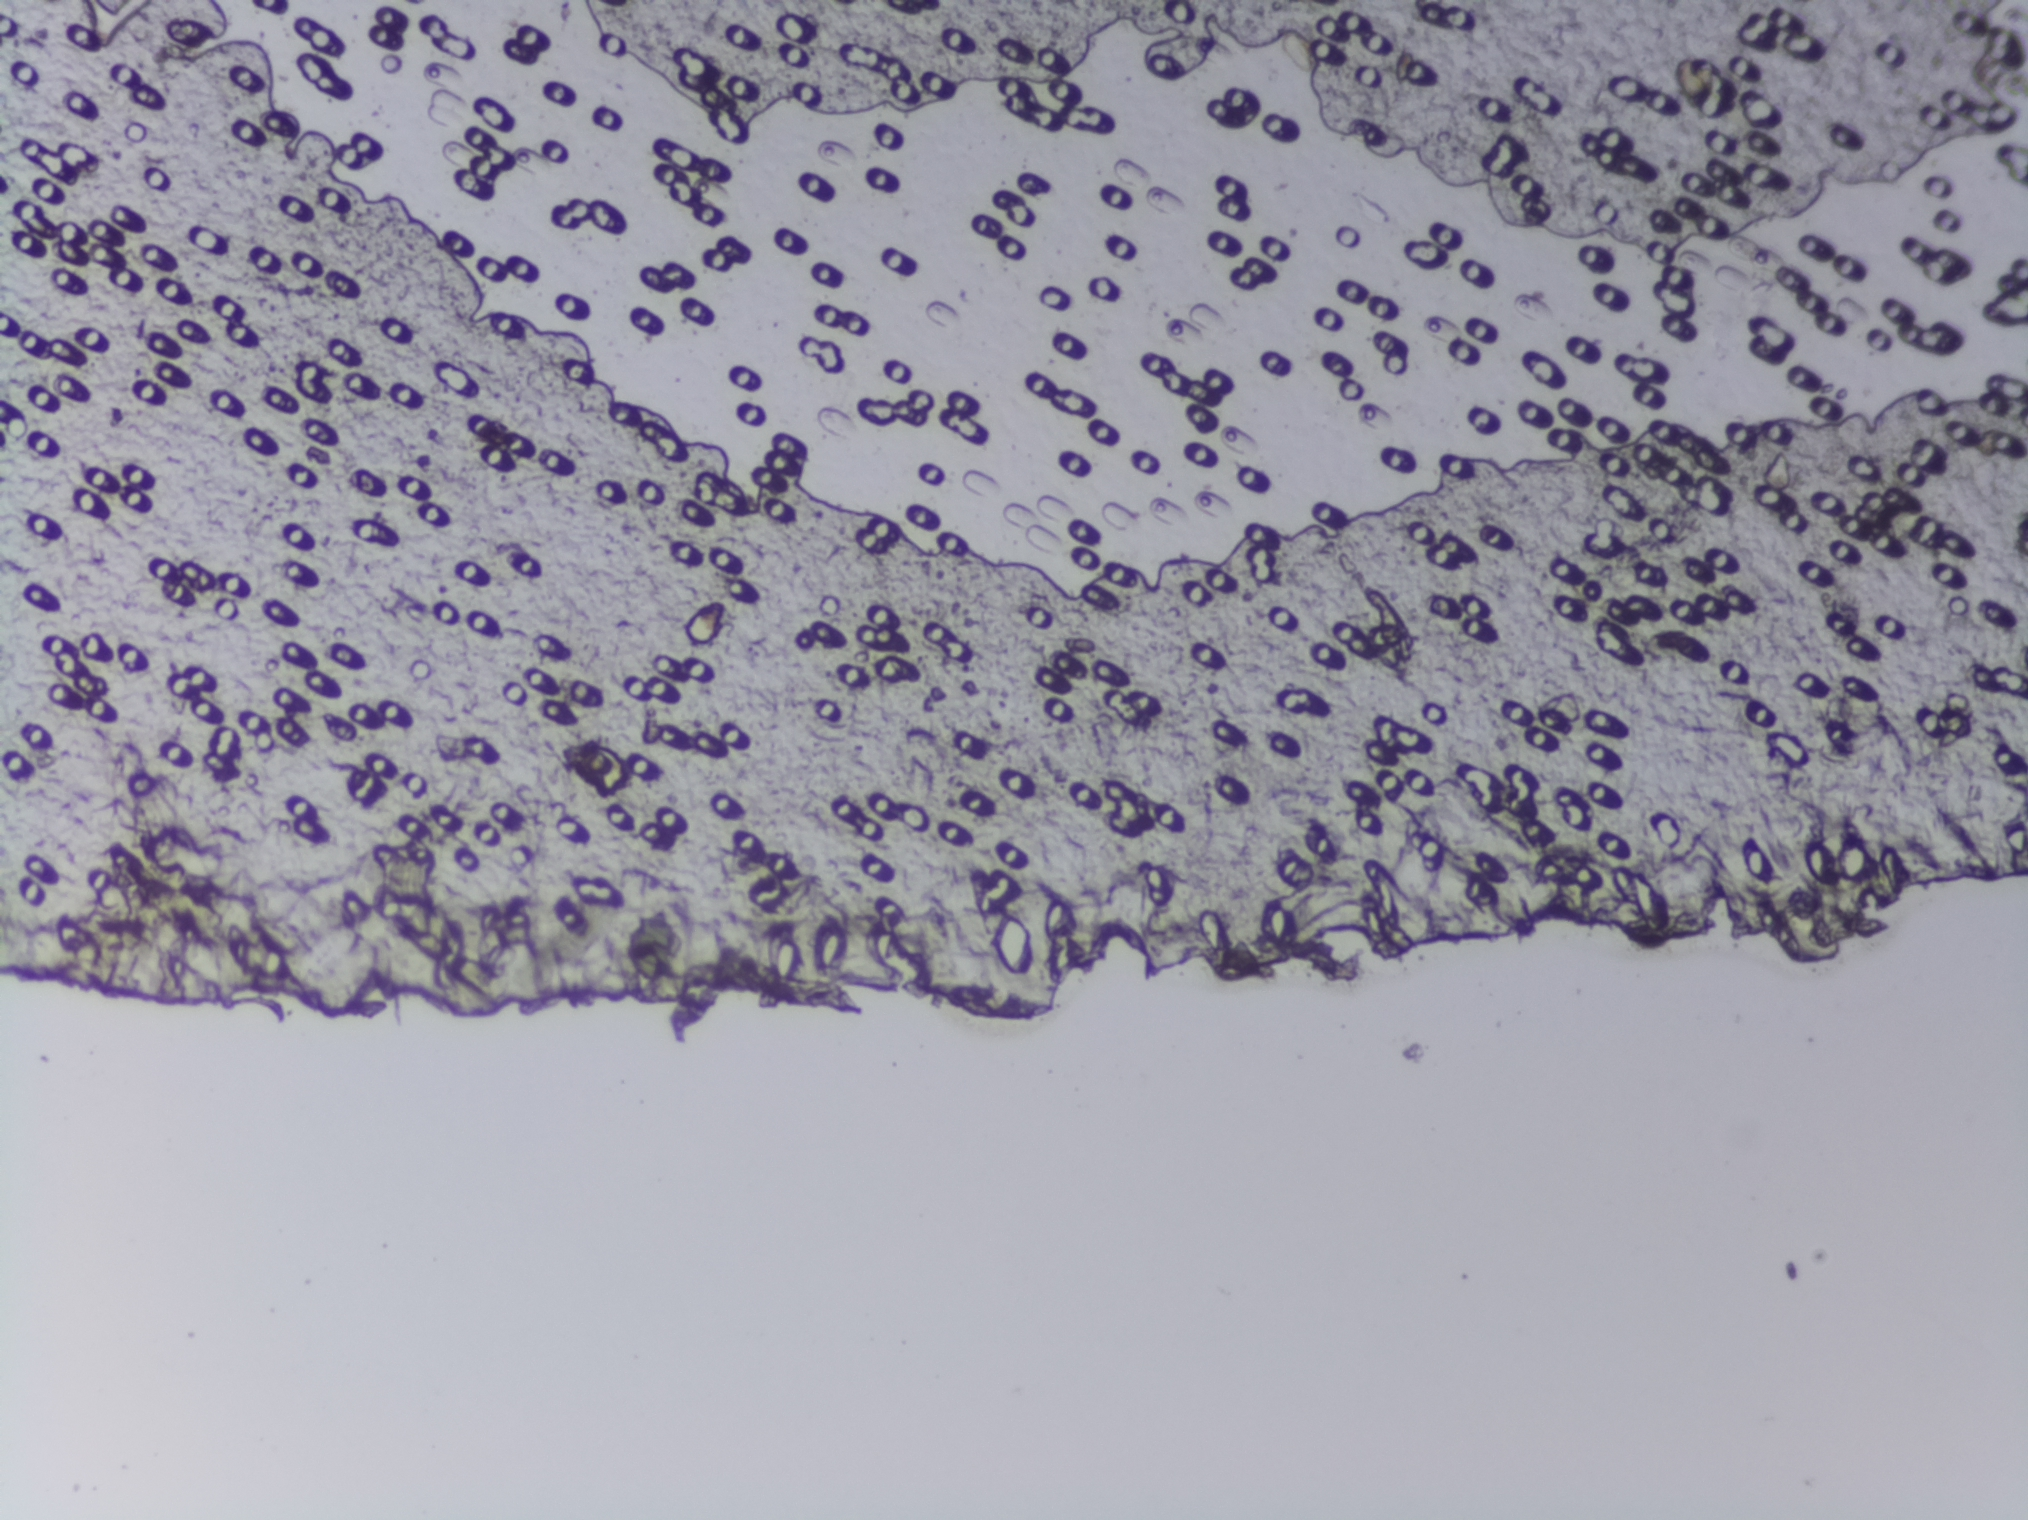
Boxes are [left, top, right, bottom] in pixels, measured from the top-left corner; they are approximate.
No area of this image was outlined as a Schistosoma egg.
Photograph from an automated digital microscope: urine filter membrane, 4× objective. The image covers about 1.5 × 1.1 mm of the membrane.